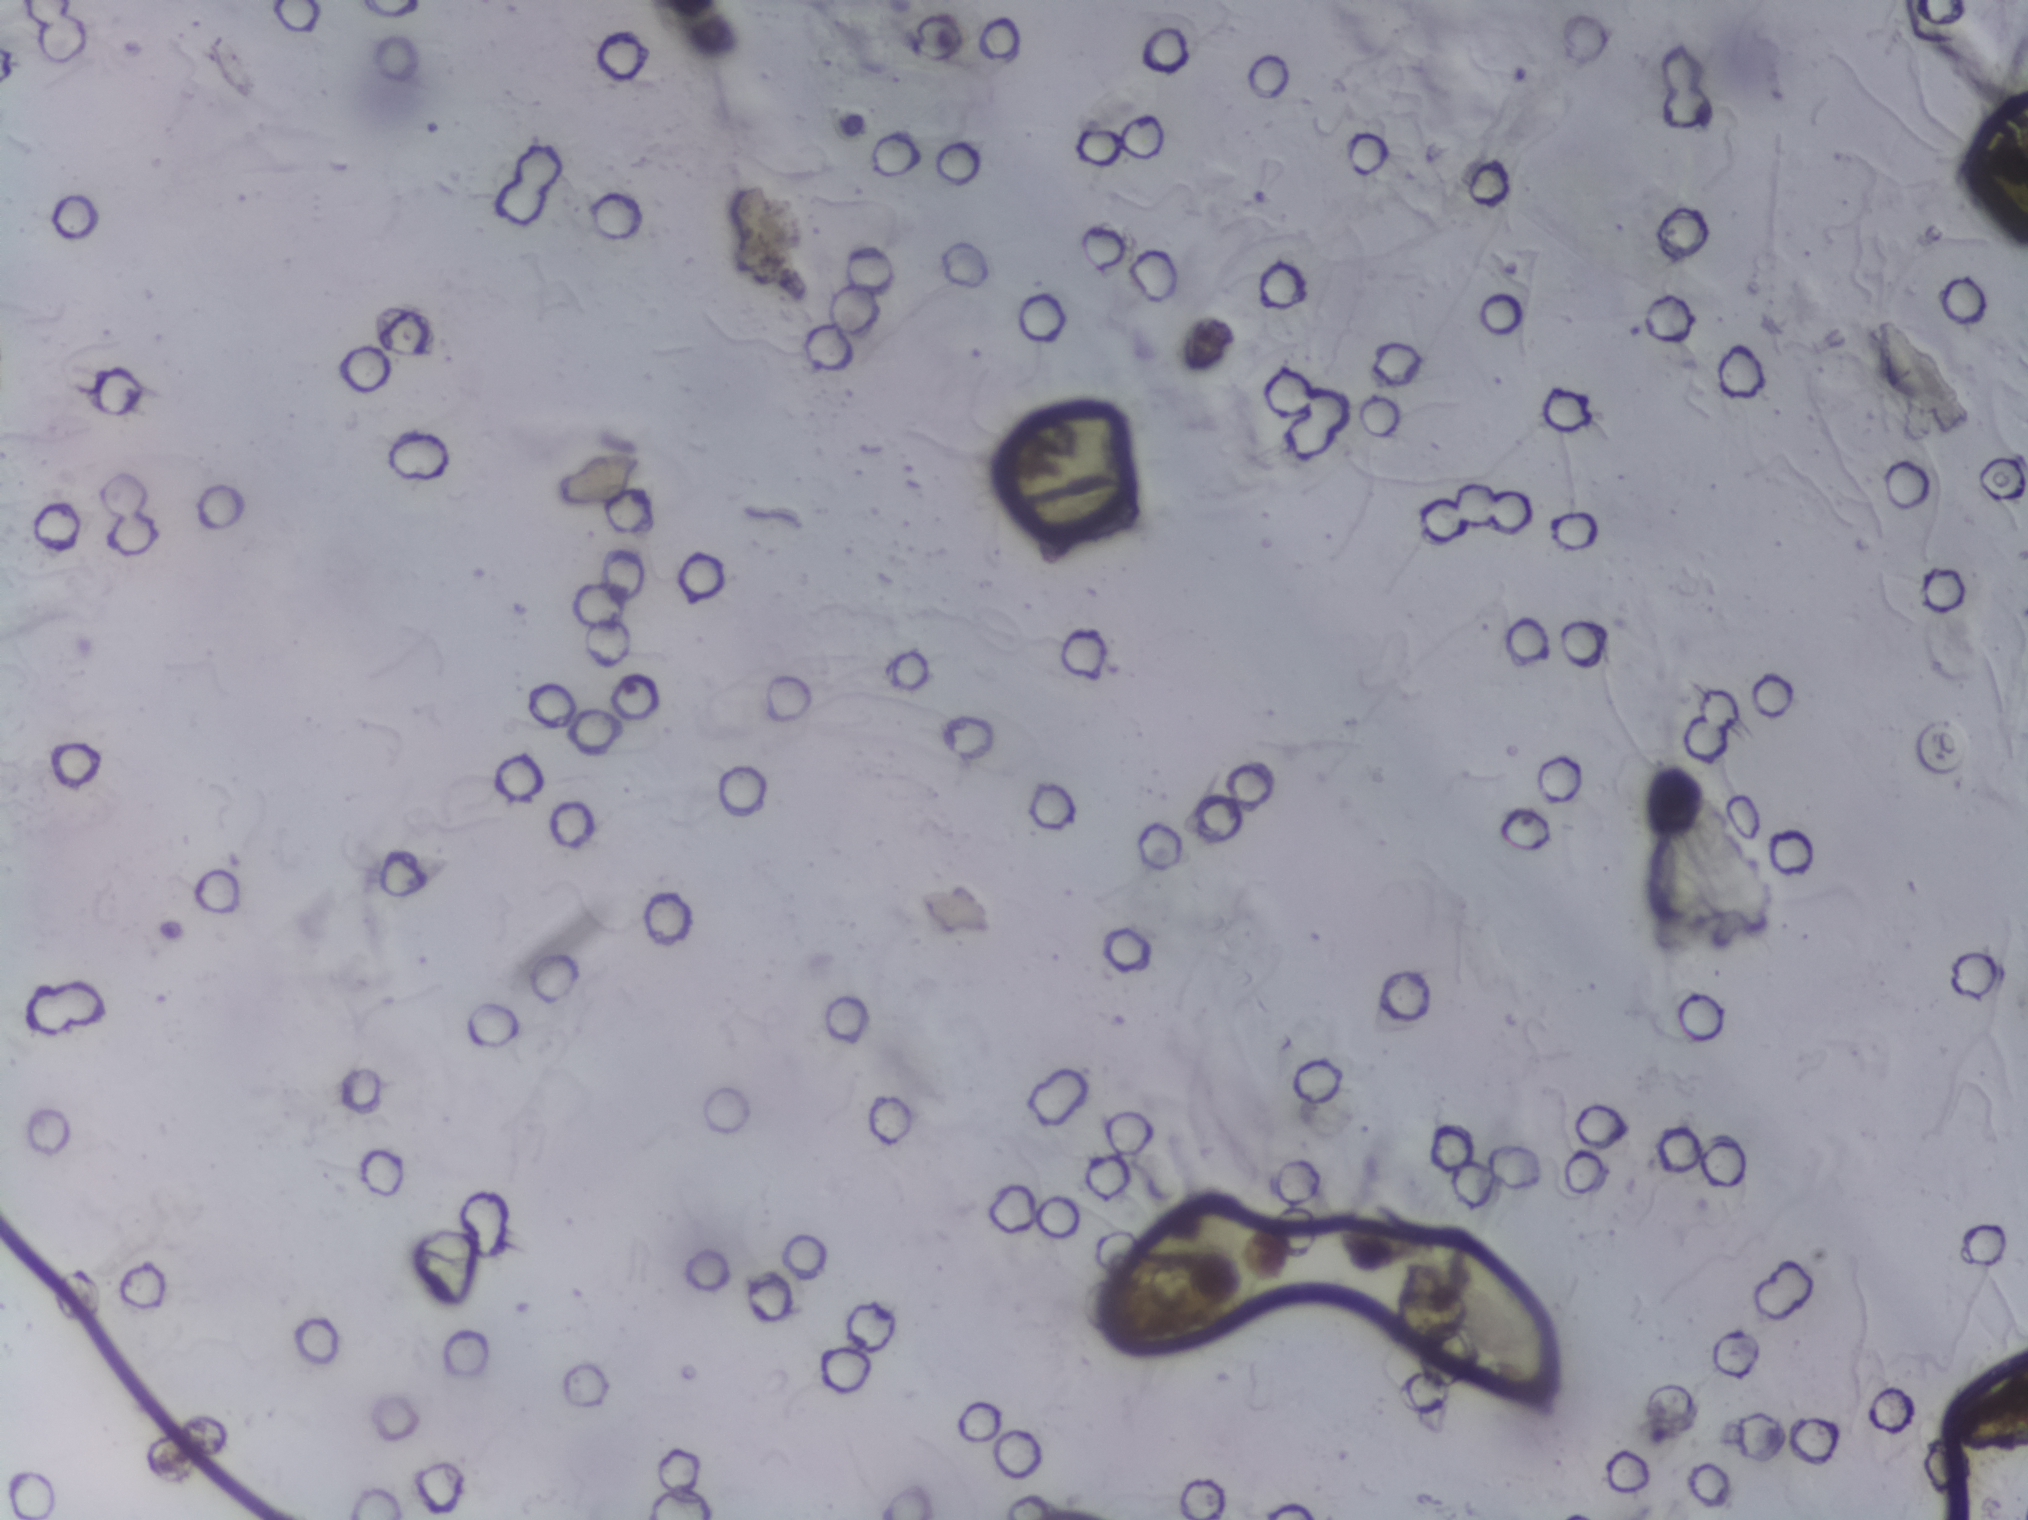
Urine filtration membrane under a 4× objective, photographed by an automated digital microscope.
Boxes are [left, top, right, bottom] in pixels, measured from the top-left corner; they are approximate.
The expert annotation outlines Schistosoma eggs at [1121, 1210, 1281, 1347] and [1391, 1236, 1561, 1416]. About 1.1% of the image's pixels are marked (the marked pixels themselves, not the boxes around them). A single outlined area may contain several eggs.